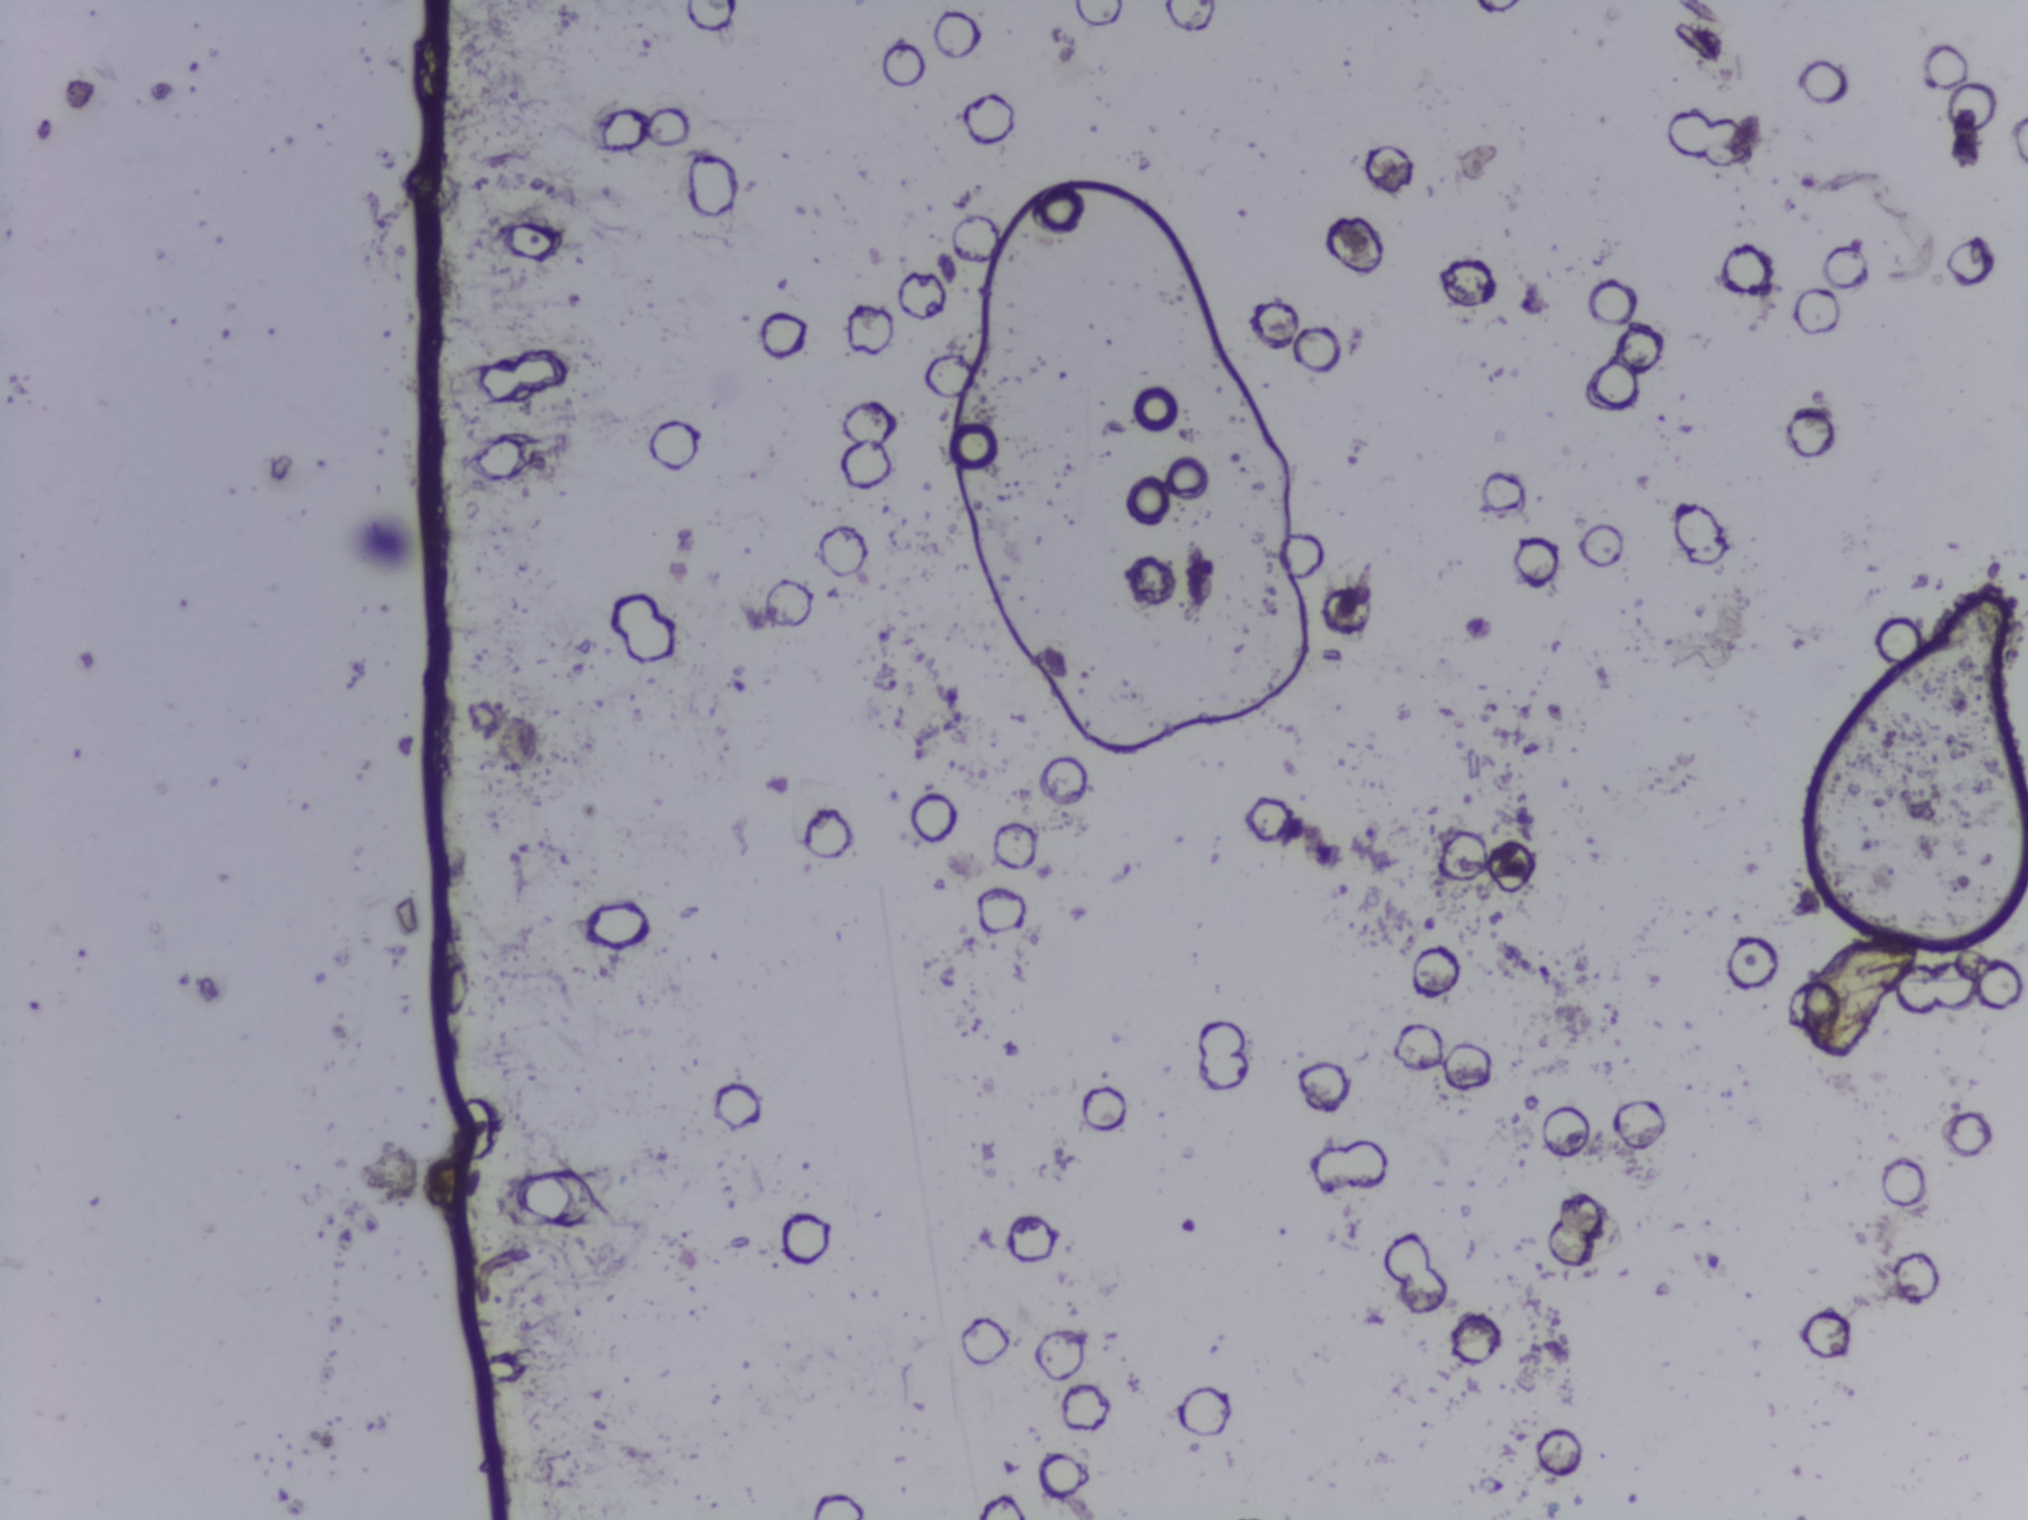
Photomicrograph of a urine filtration membrane, 4× objective.
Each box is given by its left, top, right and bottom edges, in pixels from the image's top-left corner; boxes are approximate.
The expert annotation marks no Schistosoma egg in this field of view.